Photograph from an automated digital microscope: urine filter membrane, 4× objective.
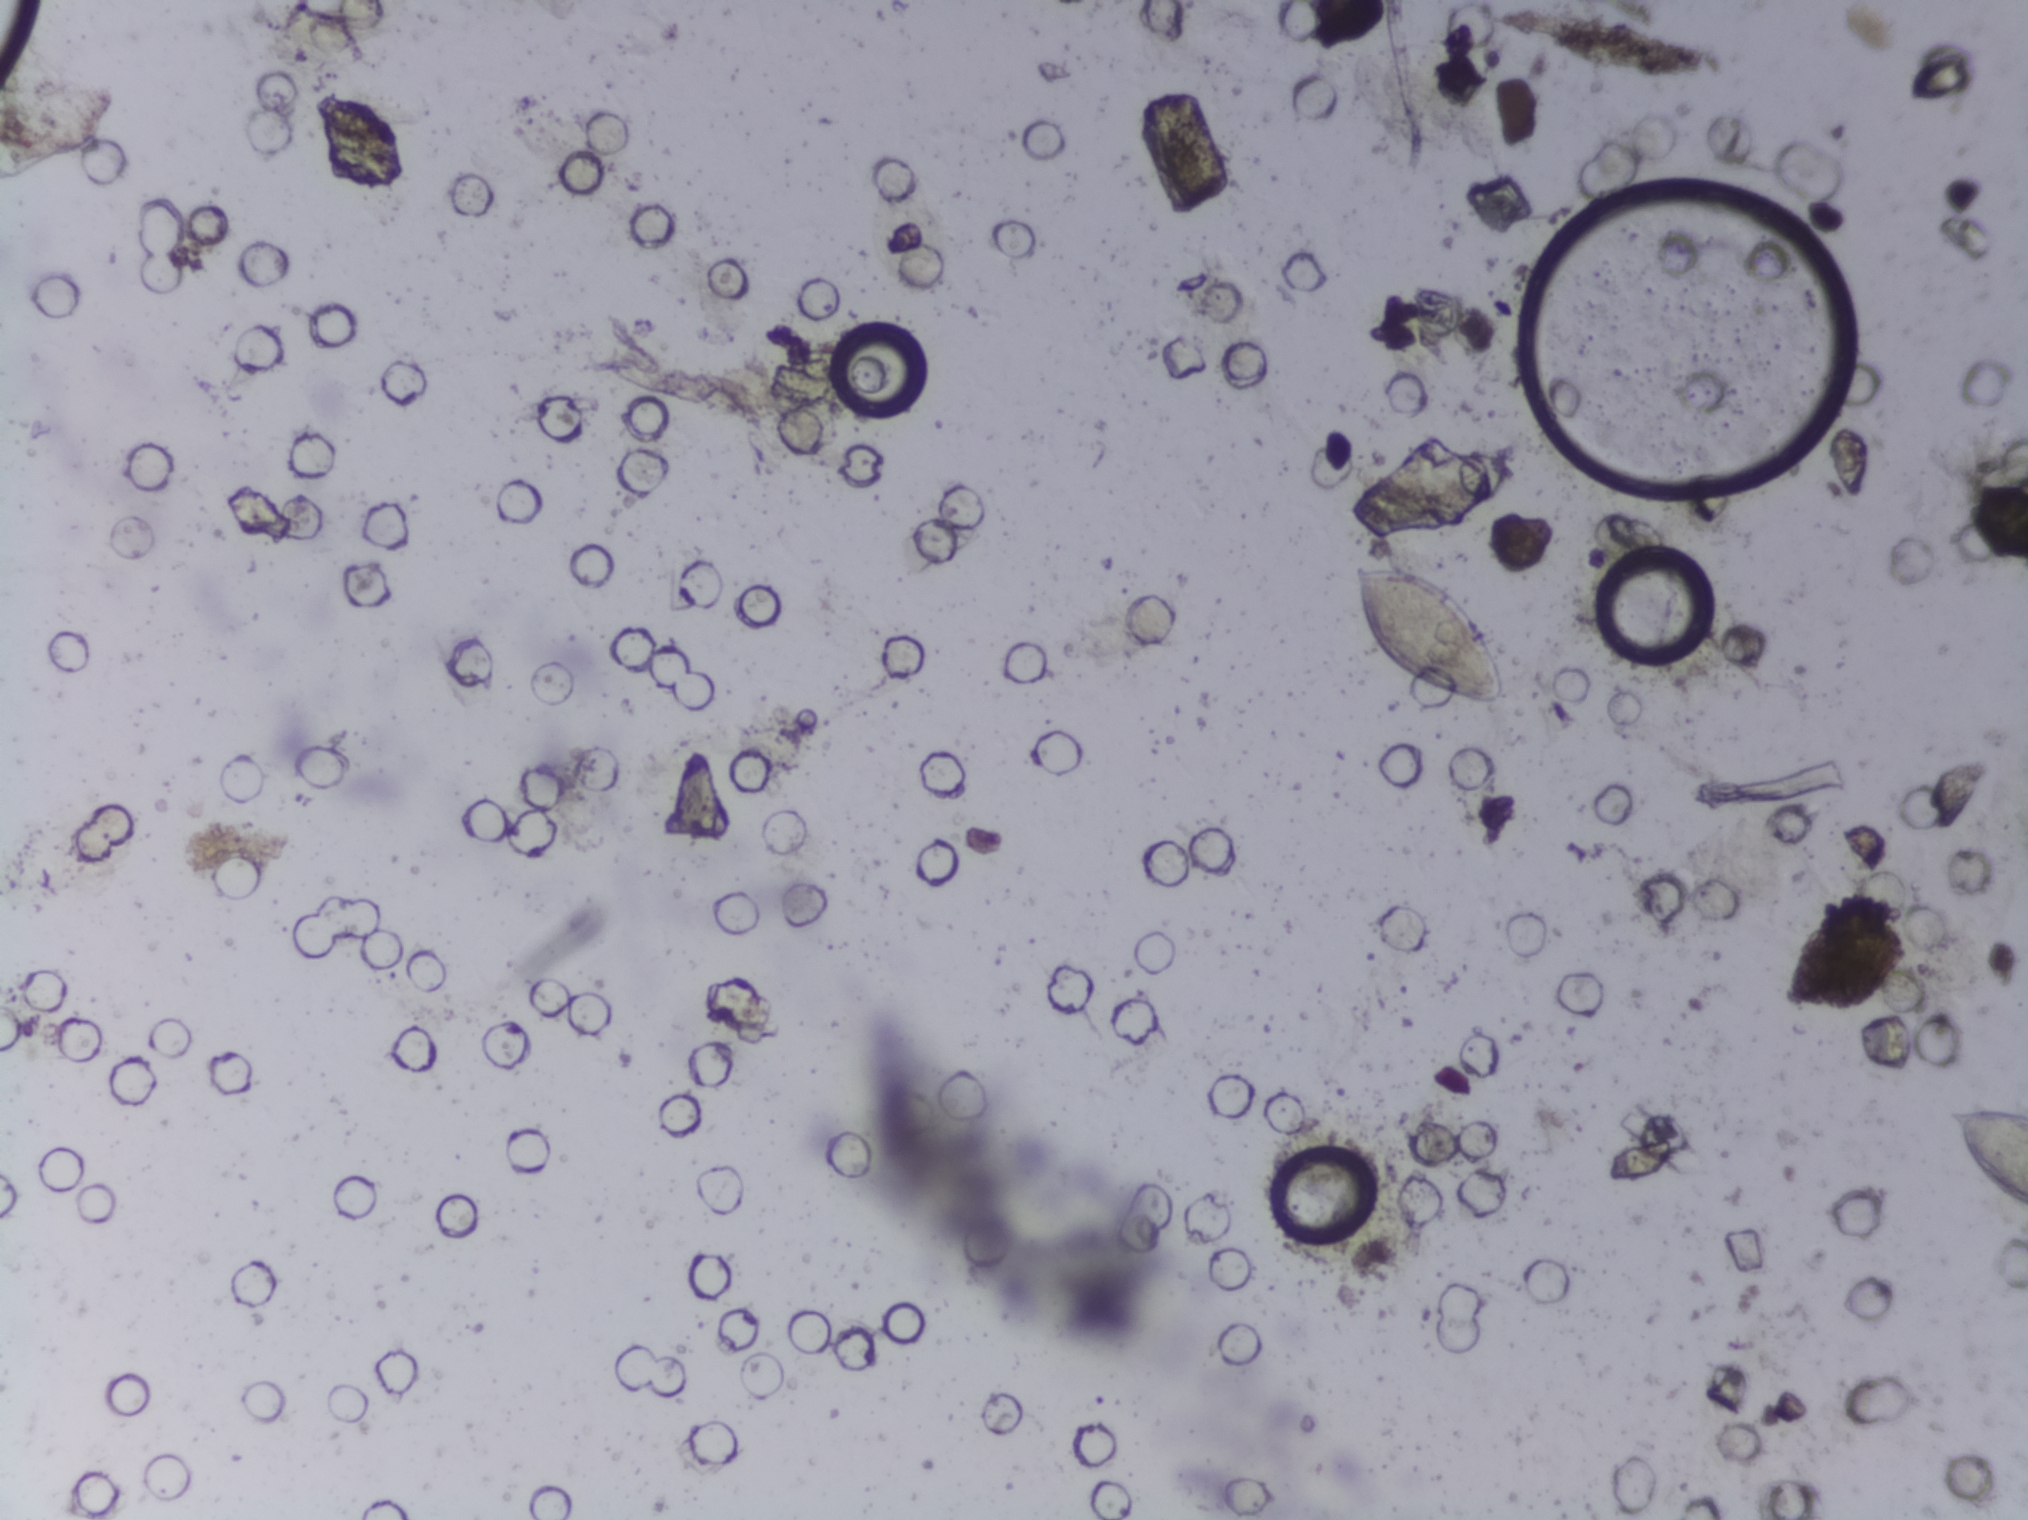
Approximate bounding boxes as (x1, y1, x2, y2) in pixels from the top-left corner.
The expert annotation outlines Schistosoma eggs at (1351, 564, 1506, 707) and (1950, 1107, 2027, 1206) (reaching the right edge of the frame) (left to right). Marked pixels, not the boxes around them: about 0.6% of the image. Eggs that touch can end up inside the same outlined area. A marked egg may occasionally be S. mansoni rather than S. haematobium.